Microscope photograph (4× objective) of a membrane that a urine sample was filtered through.
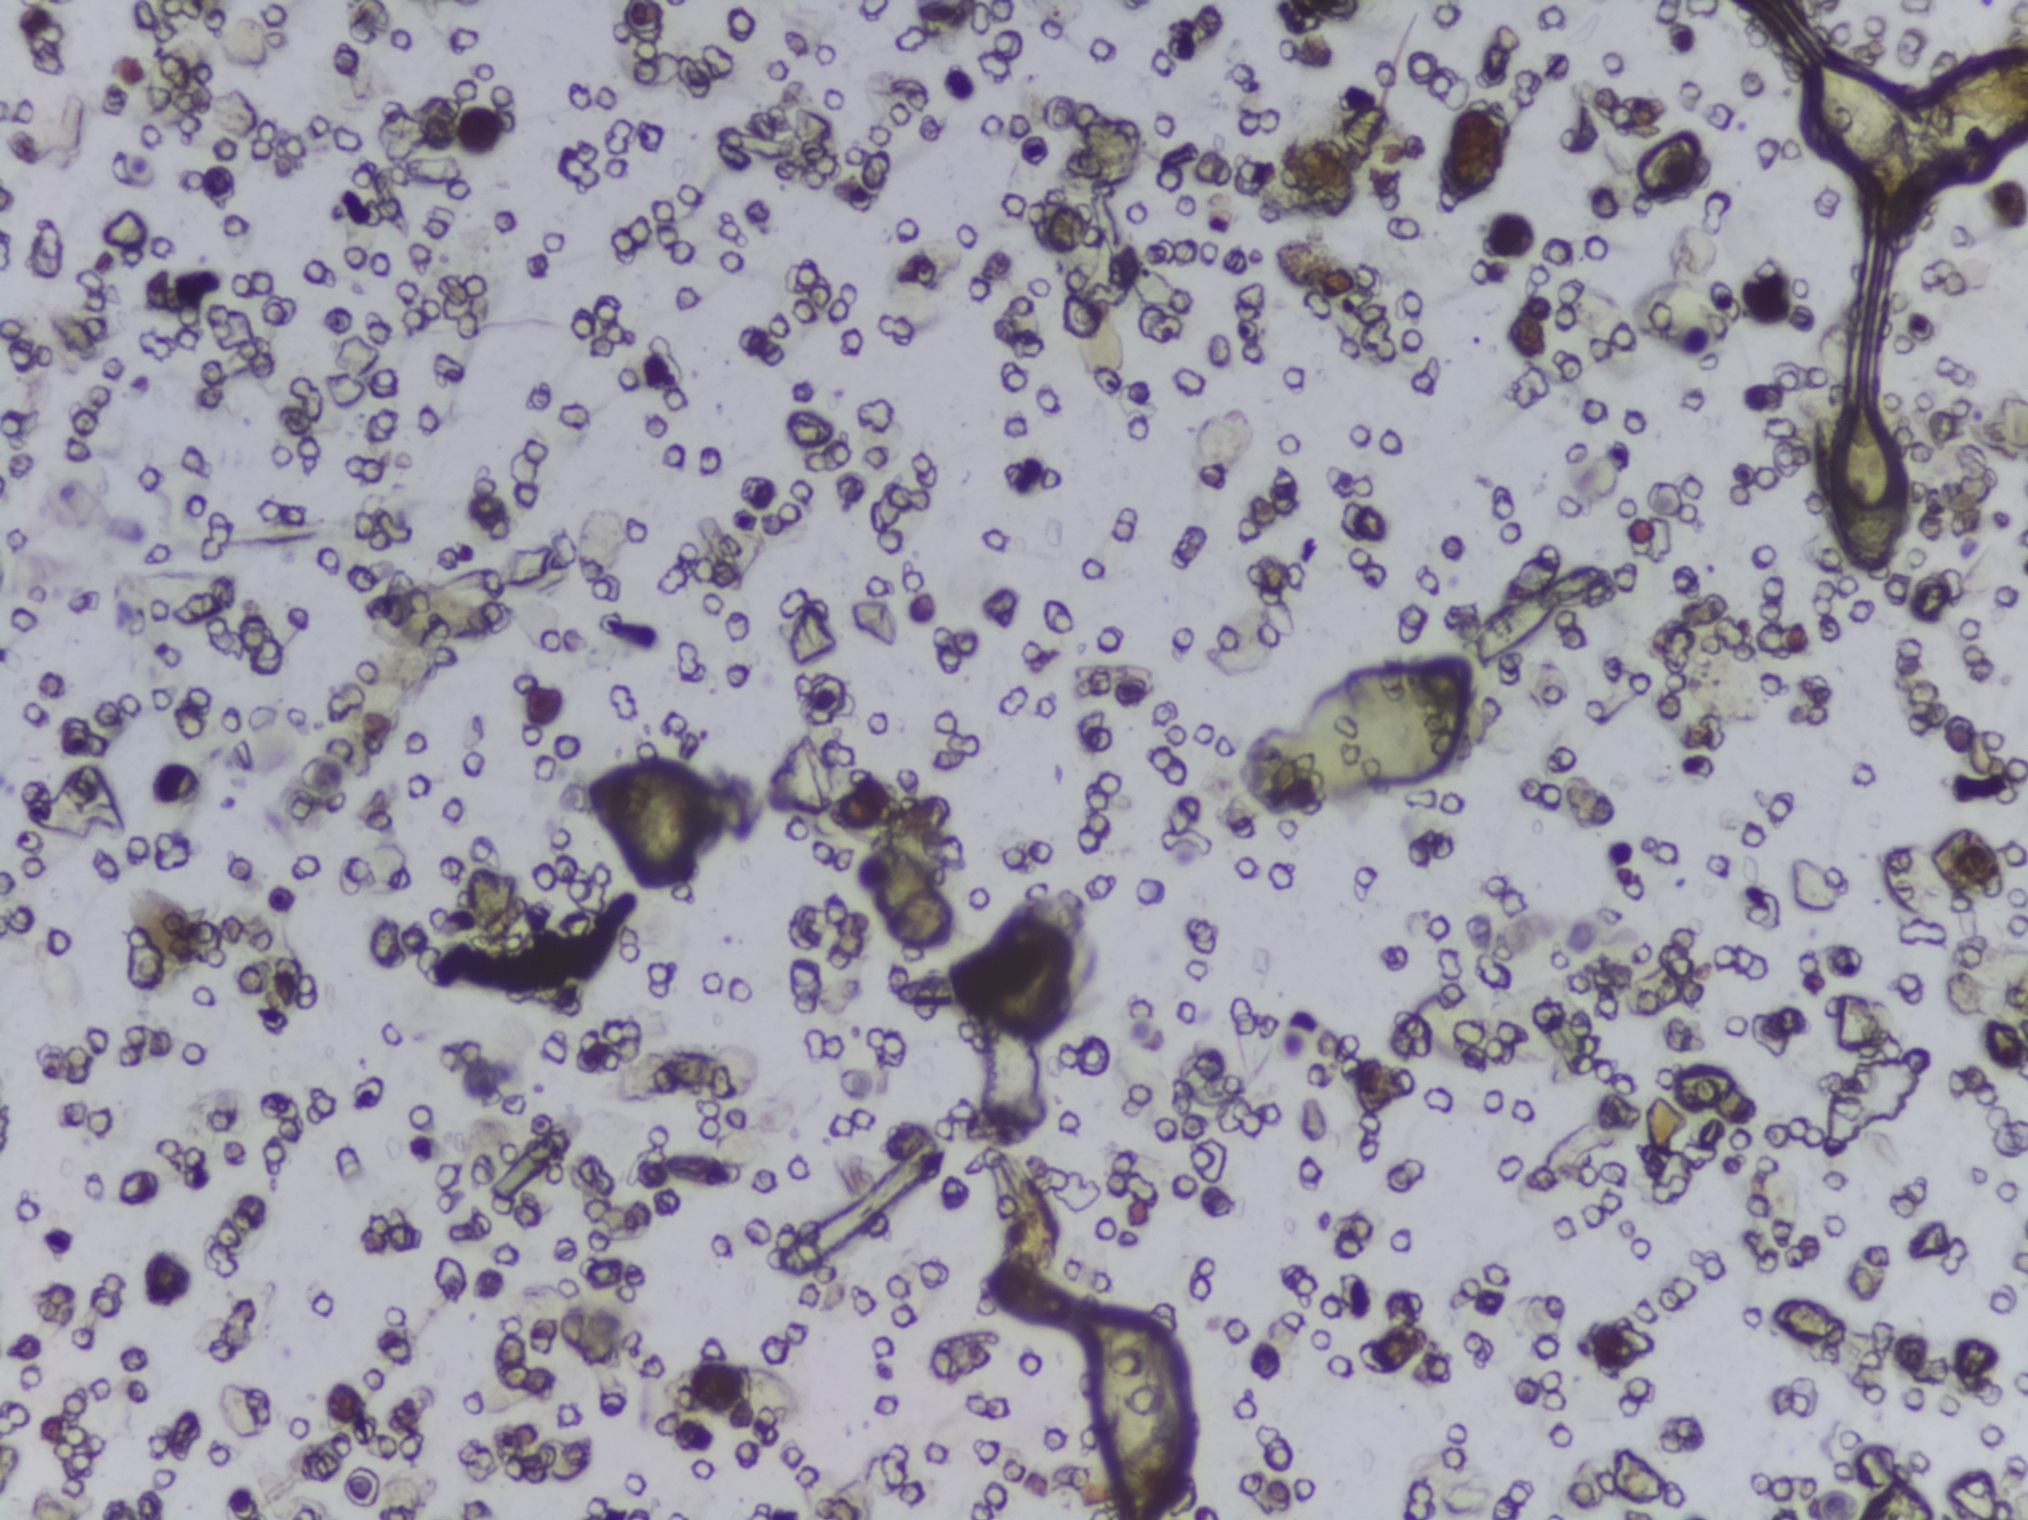
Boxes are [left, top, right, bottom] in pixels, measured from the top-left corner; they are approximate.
Three areas of this image are outlined as Schistosoma eggs, from left to right: [1811, 56, 1912, 177]; [1829, 404, 1901, 572]; [1944, 55, 2008, 178]. Eggs that touch can end up inside the same outlined area.